Urine filter membrane photographed through a 4× microscope objective. The image covers about 1.5 × 1.1 mm of the membrane.
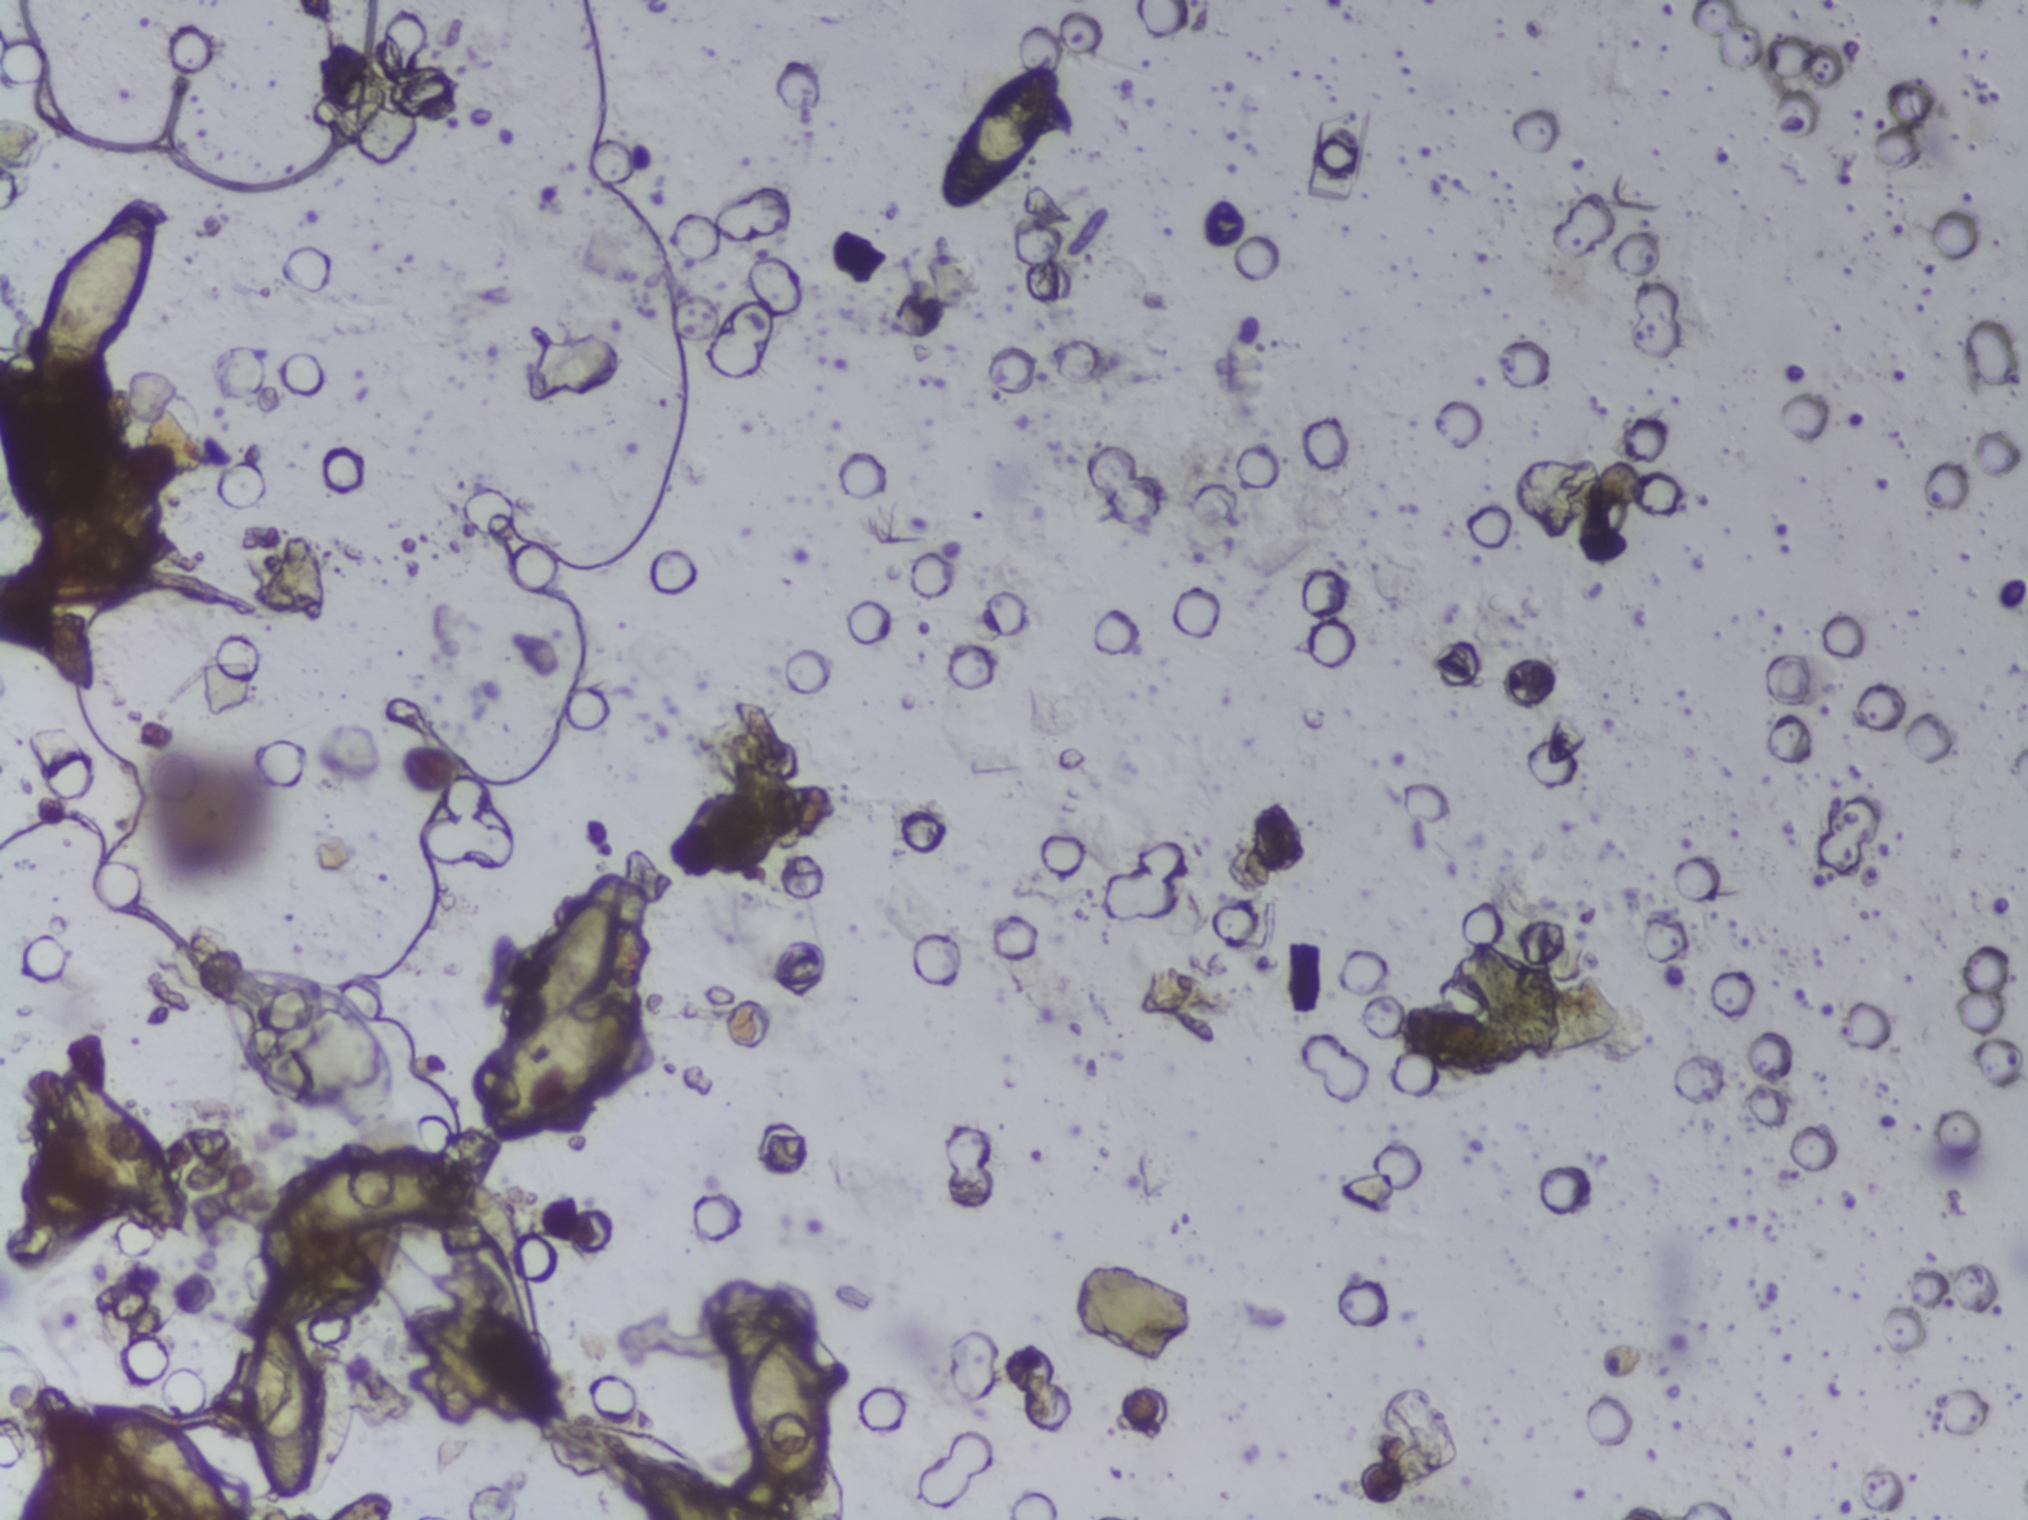
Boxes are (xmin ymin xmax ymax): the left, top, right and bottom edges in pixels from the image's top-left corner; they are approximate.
Areas outlined as Schistosoma eggs, left to right:
1. (xmin=29 ymin=202 xmax=163 ymax=393)
2. (xmin=44 ymin=1063 xmax=195 ymax=1237)
3. (xmin=84 ymin=1397 xmax=236 ymax=1519) (reaching the bottom edge of the frame)
4. (xmin=243 ymin=1308 xmax=327 ymax=1505)
5. (xmin=263 ymin=1149 xmax=474 ymax=1241)
6. (xmin=475 ymin=866 xmax=656 ymax=1140)
7. (xmin=740 ymin=1329 xmax=831 ymax=1498)
8. (xmin=933 ymin=52 xmax=1065 ymax=219)
The marked pixels themselves, not the boxes around them, cover about 4.2% of the image. A single outlined area may contain several eggs. A marked egg may occasionally be S. mansoni rather than S. haematobium.